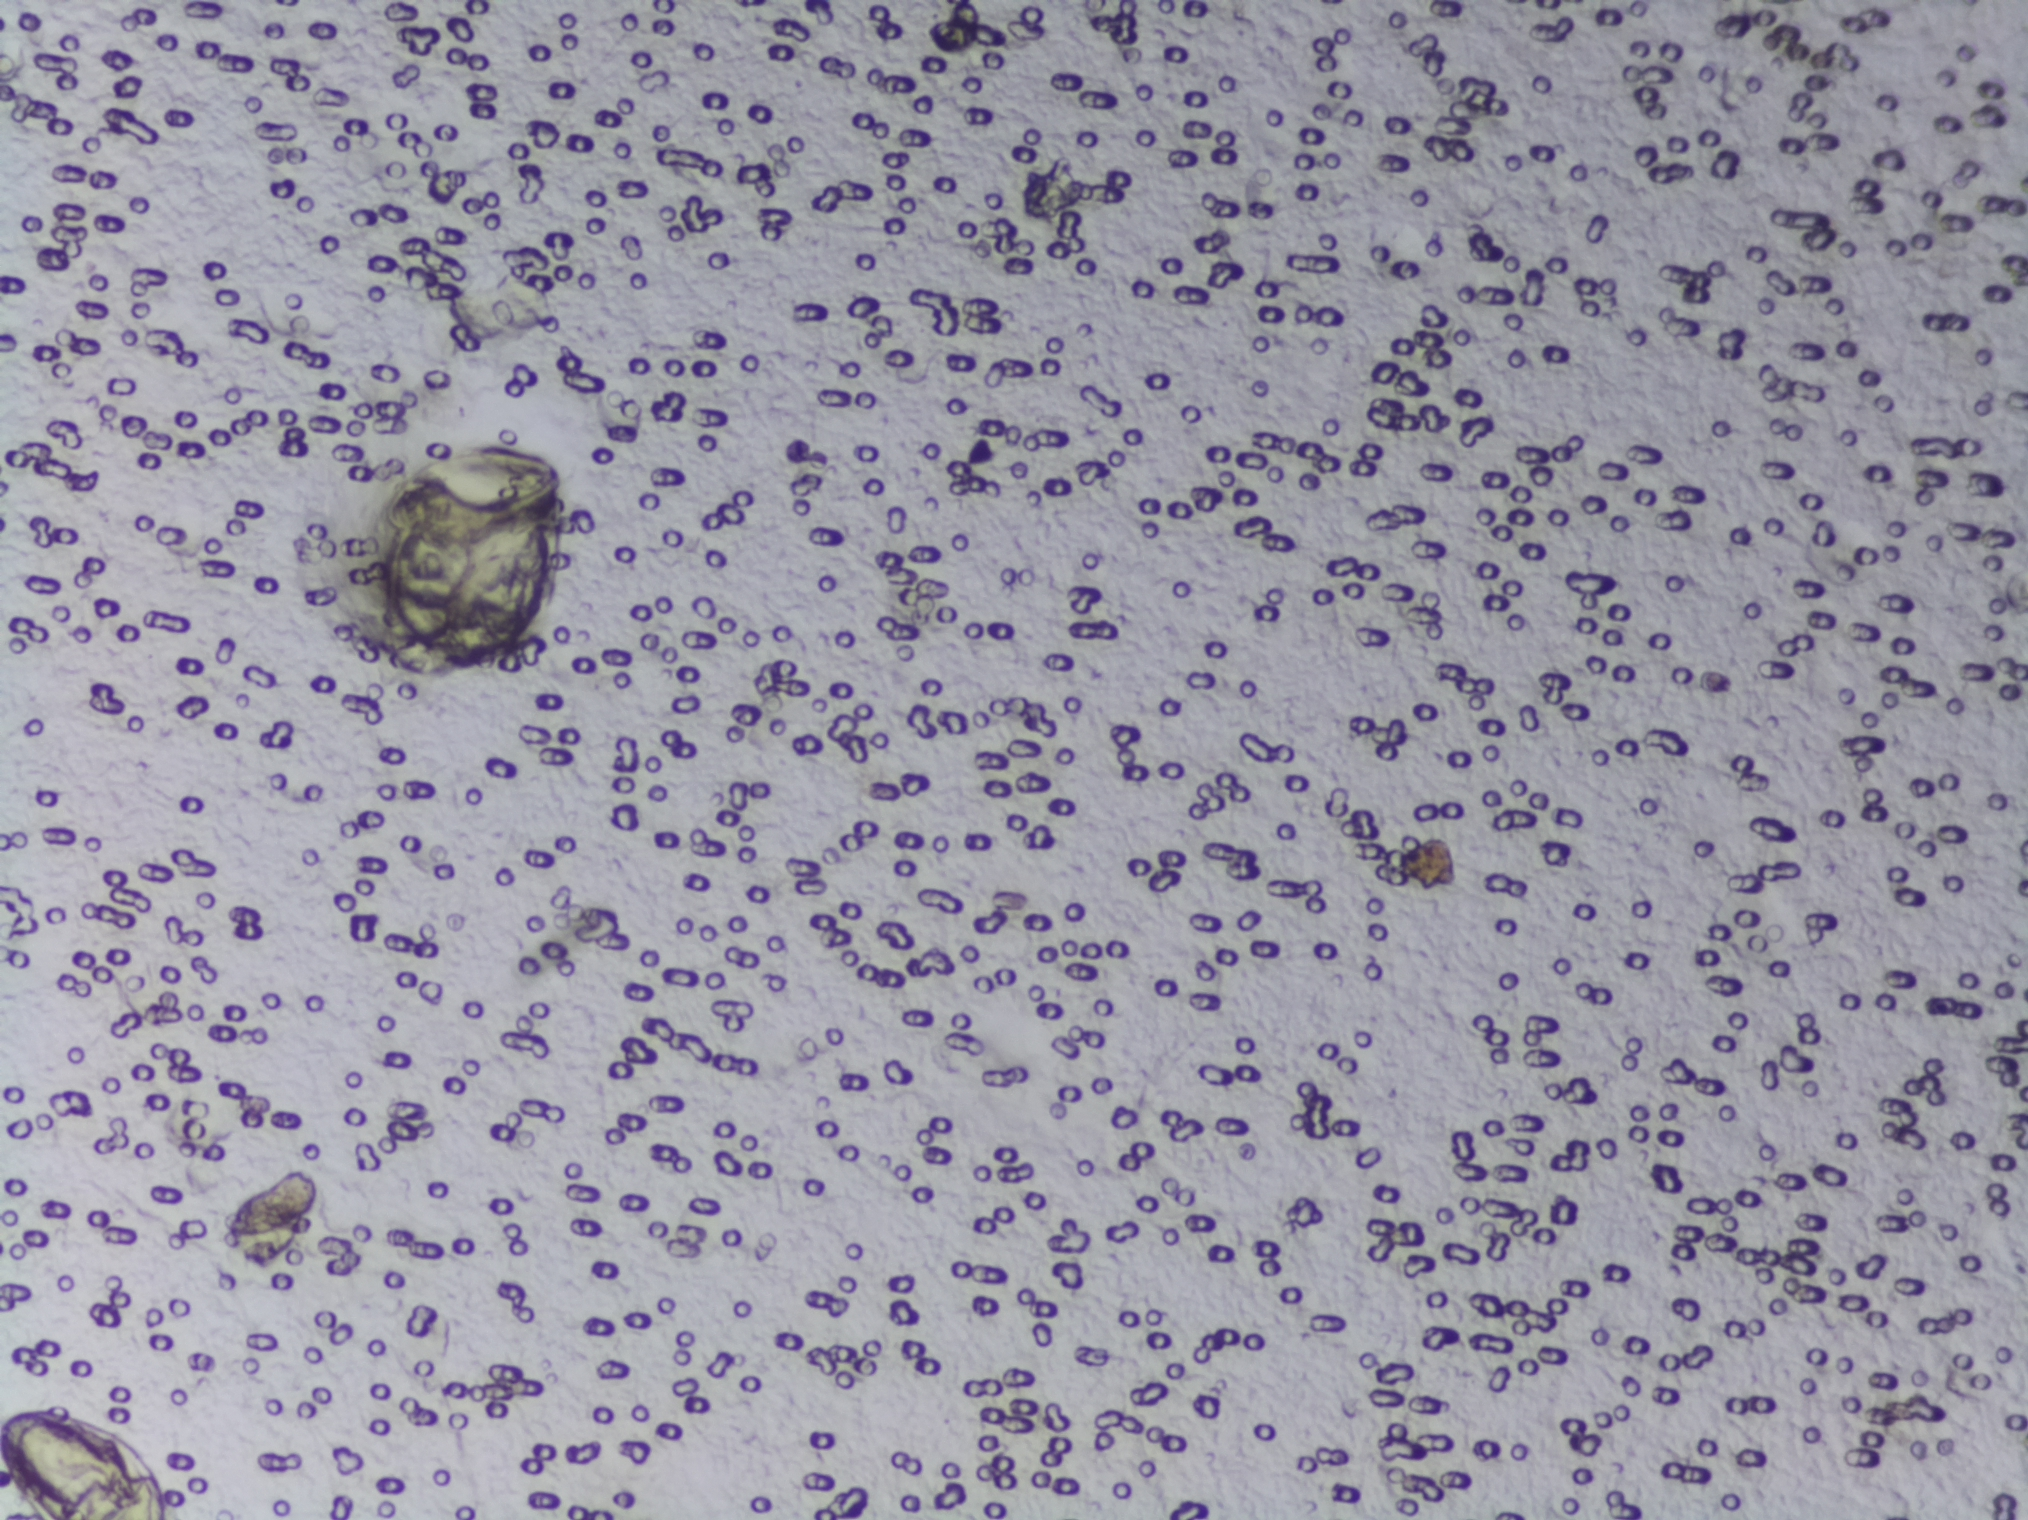
One field of view of a urine filter membrane, 4× objective, 2028 × 1520 pixels.
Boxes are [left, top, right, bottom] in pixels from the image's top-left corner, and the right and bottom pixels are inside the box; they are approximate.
{"schistosoma_egg_areas_xyxy_px": [[0, 1404, 176, 1519], [380, 447, 567, 673]]} Area 1 reaches the left and bottom edges of the frame.
Eggs that touch can end up inside the same outlined area.